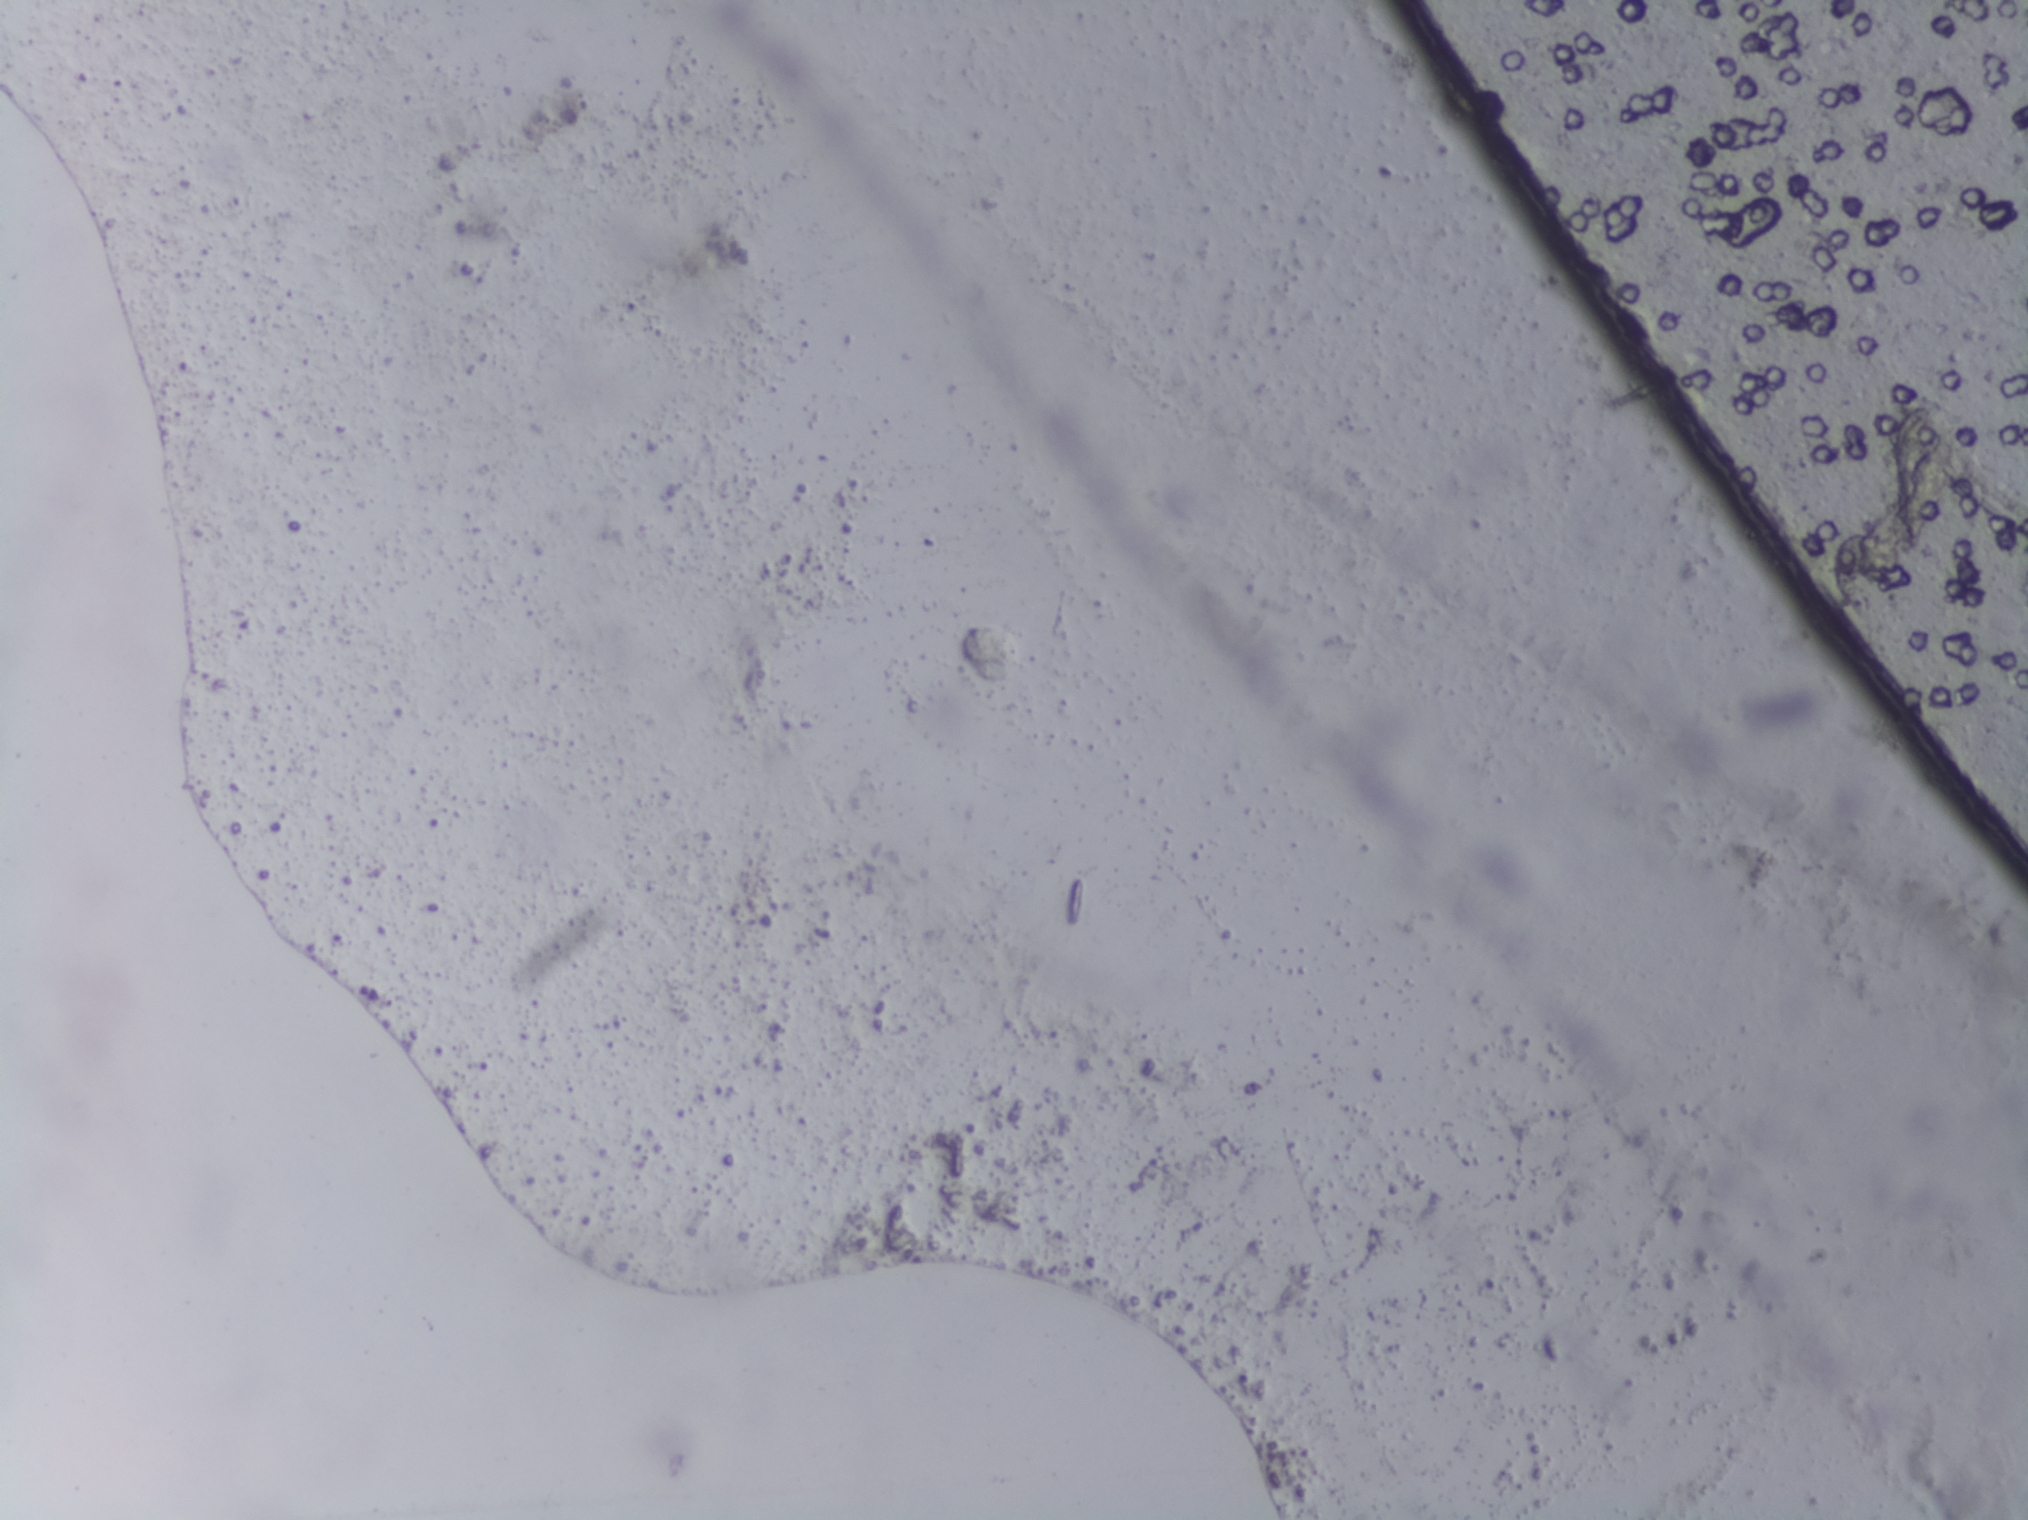
Photograph from an automated digital microscope: urine filter membrane, 4× objective.
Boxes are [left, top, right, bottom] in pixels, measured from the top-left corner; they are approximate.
The expert annotation marks no Schistosoma egg in this field of view.